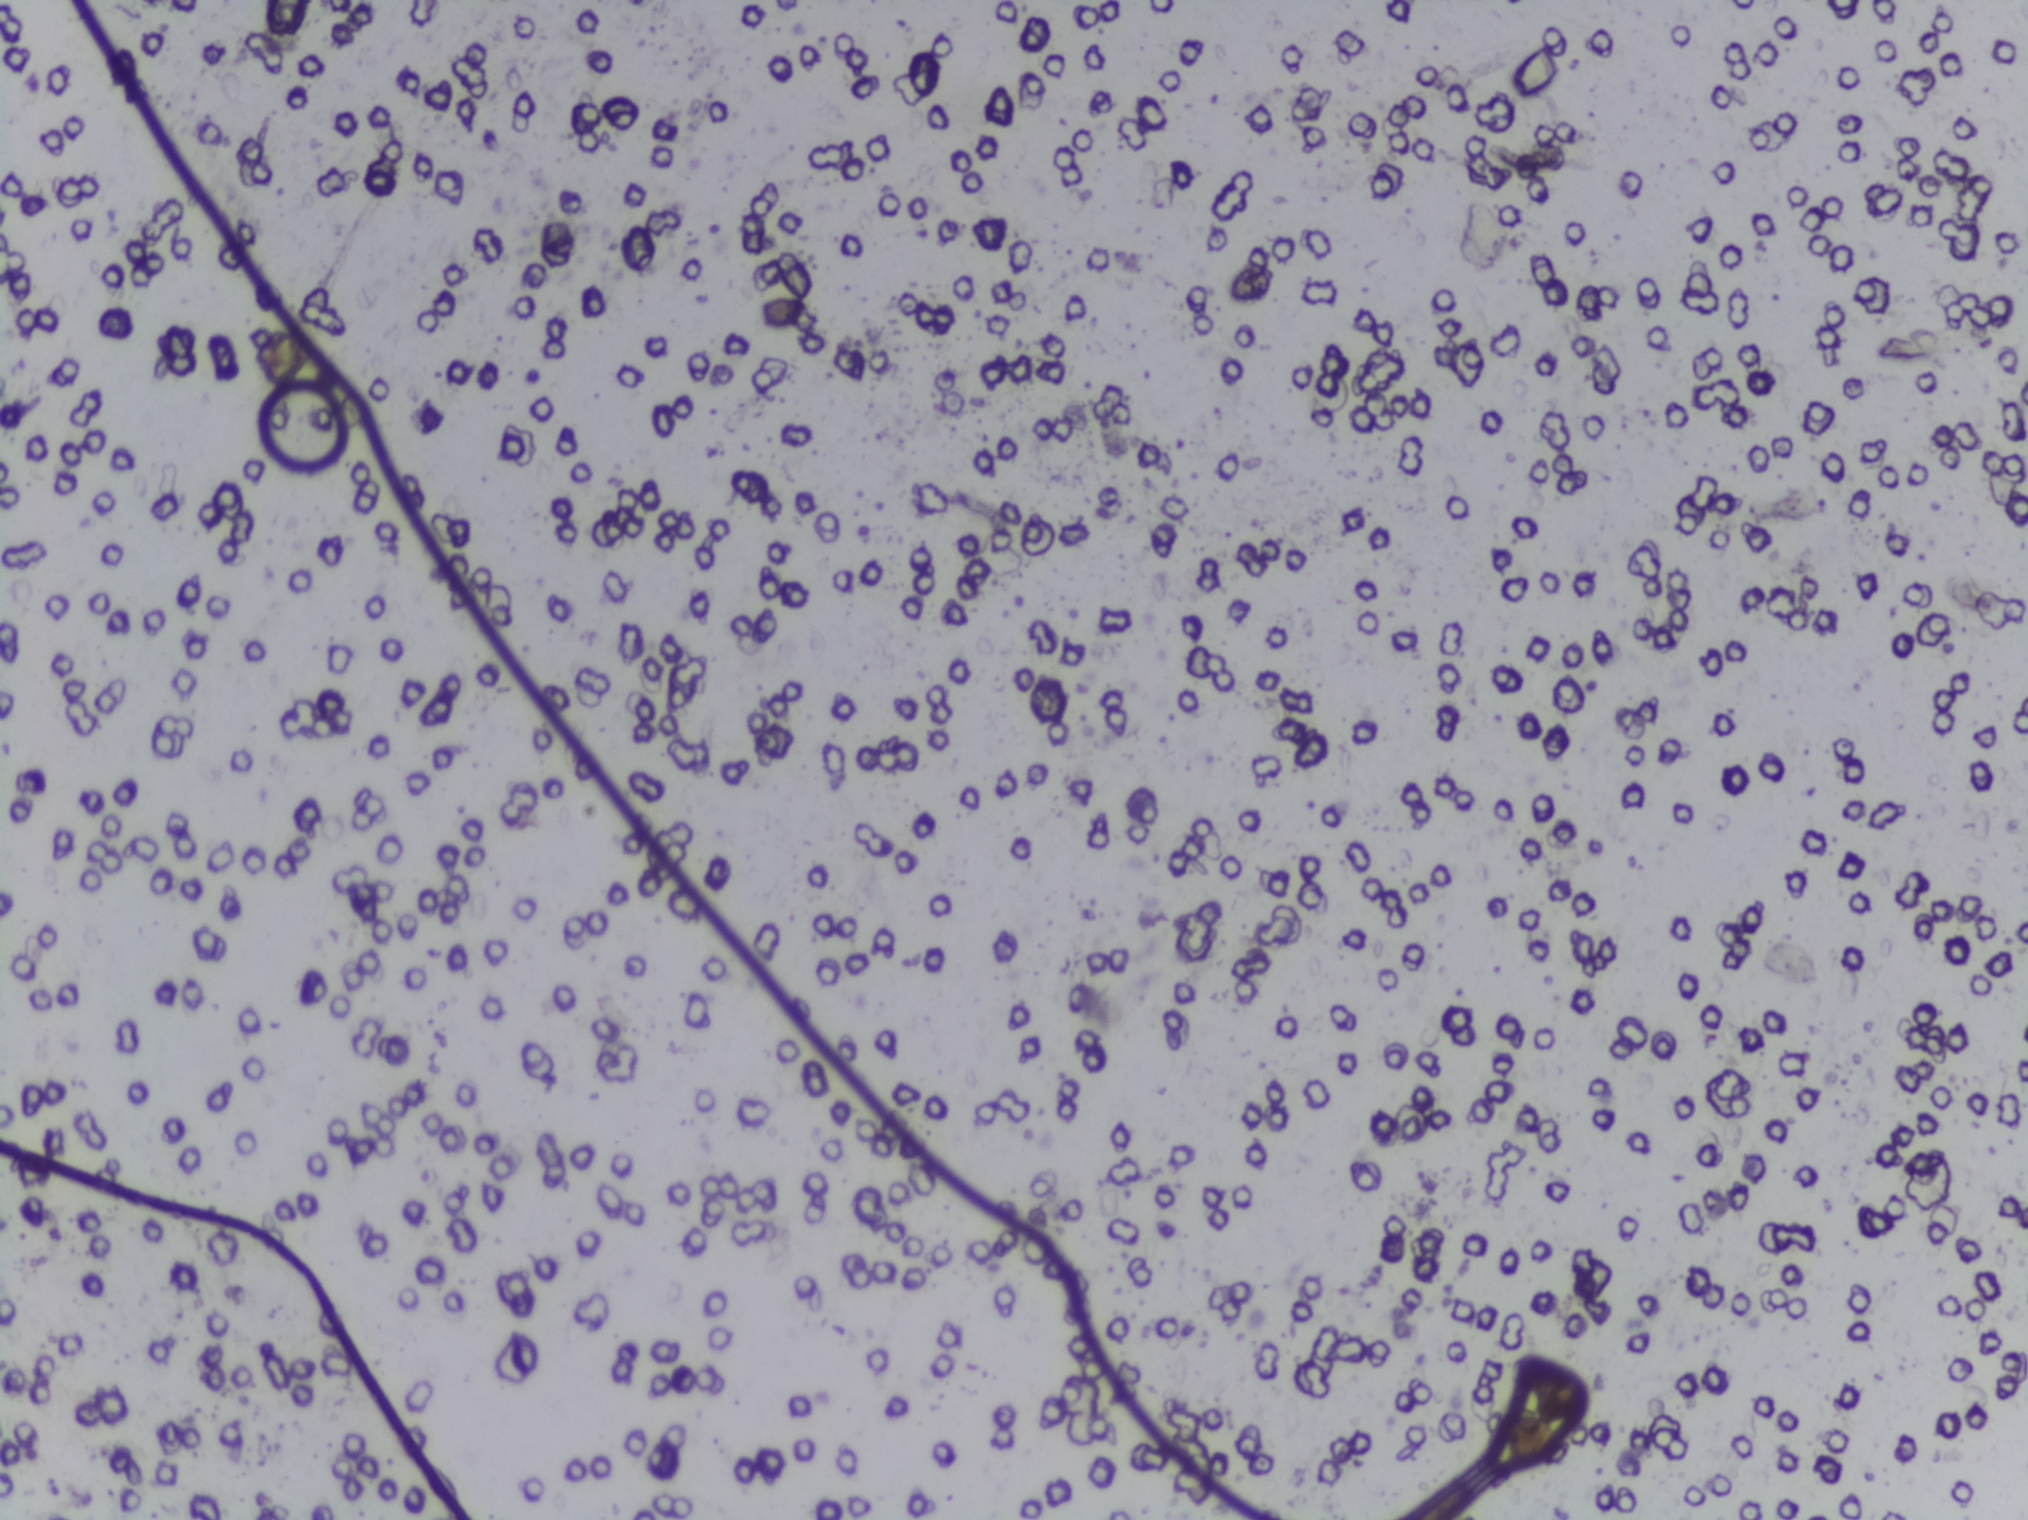
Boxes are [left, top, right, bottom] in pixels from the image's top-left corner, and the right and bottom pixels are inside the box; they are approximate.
The expert annotation marks no Schistosoma egg in this field of view.
Urine filter membrane photographed through a 4× microscope objective.